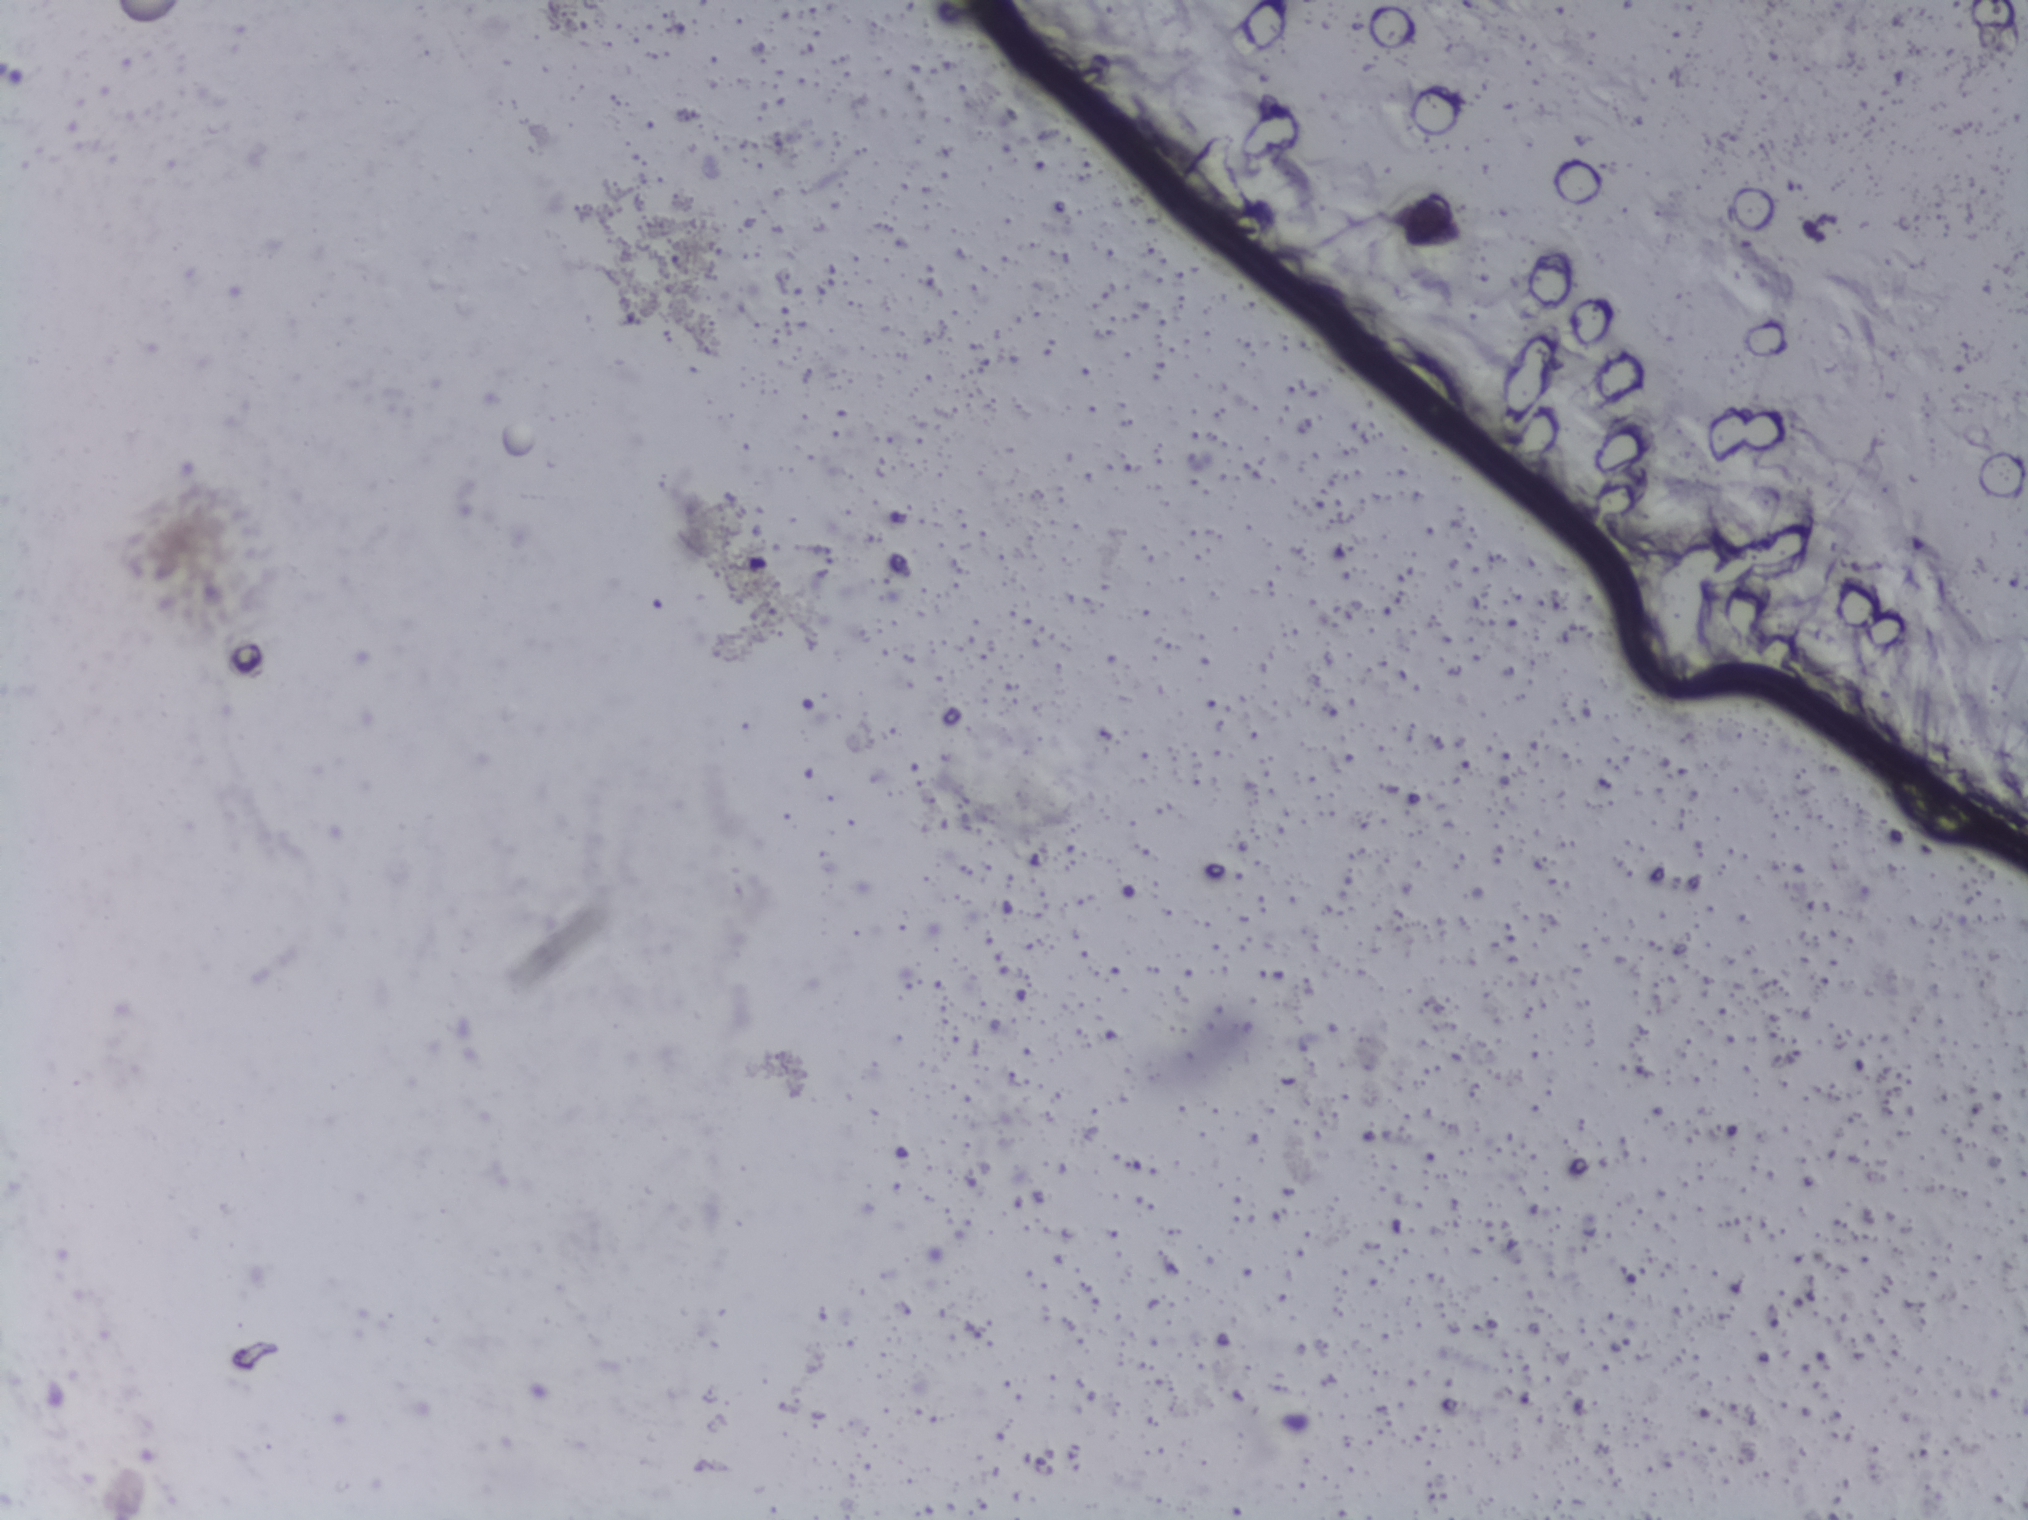
Urine filtration membrane under a 4× objective, photographed by an automated digital microscope. The image covers about 1.5 × 1.1 mm of the membrane.
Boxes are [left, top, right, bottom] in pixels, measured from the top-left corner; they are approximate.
No Schistosoma egg is outlined in this image's expert annotation.